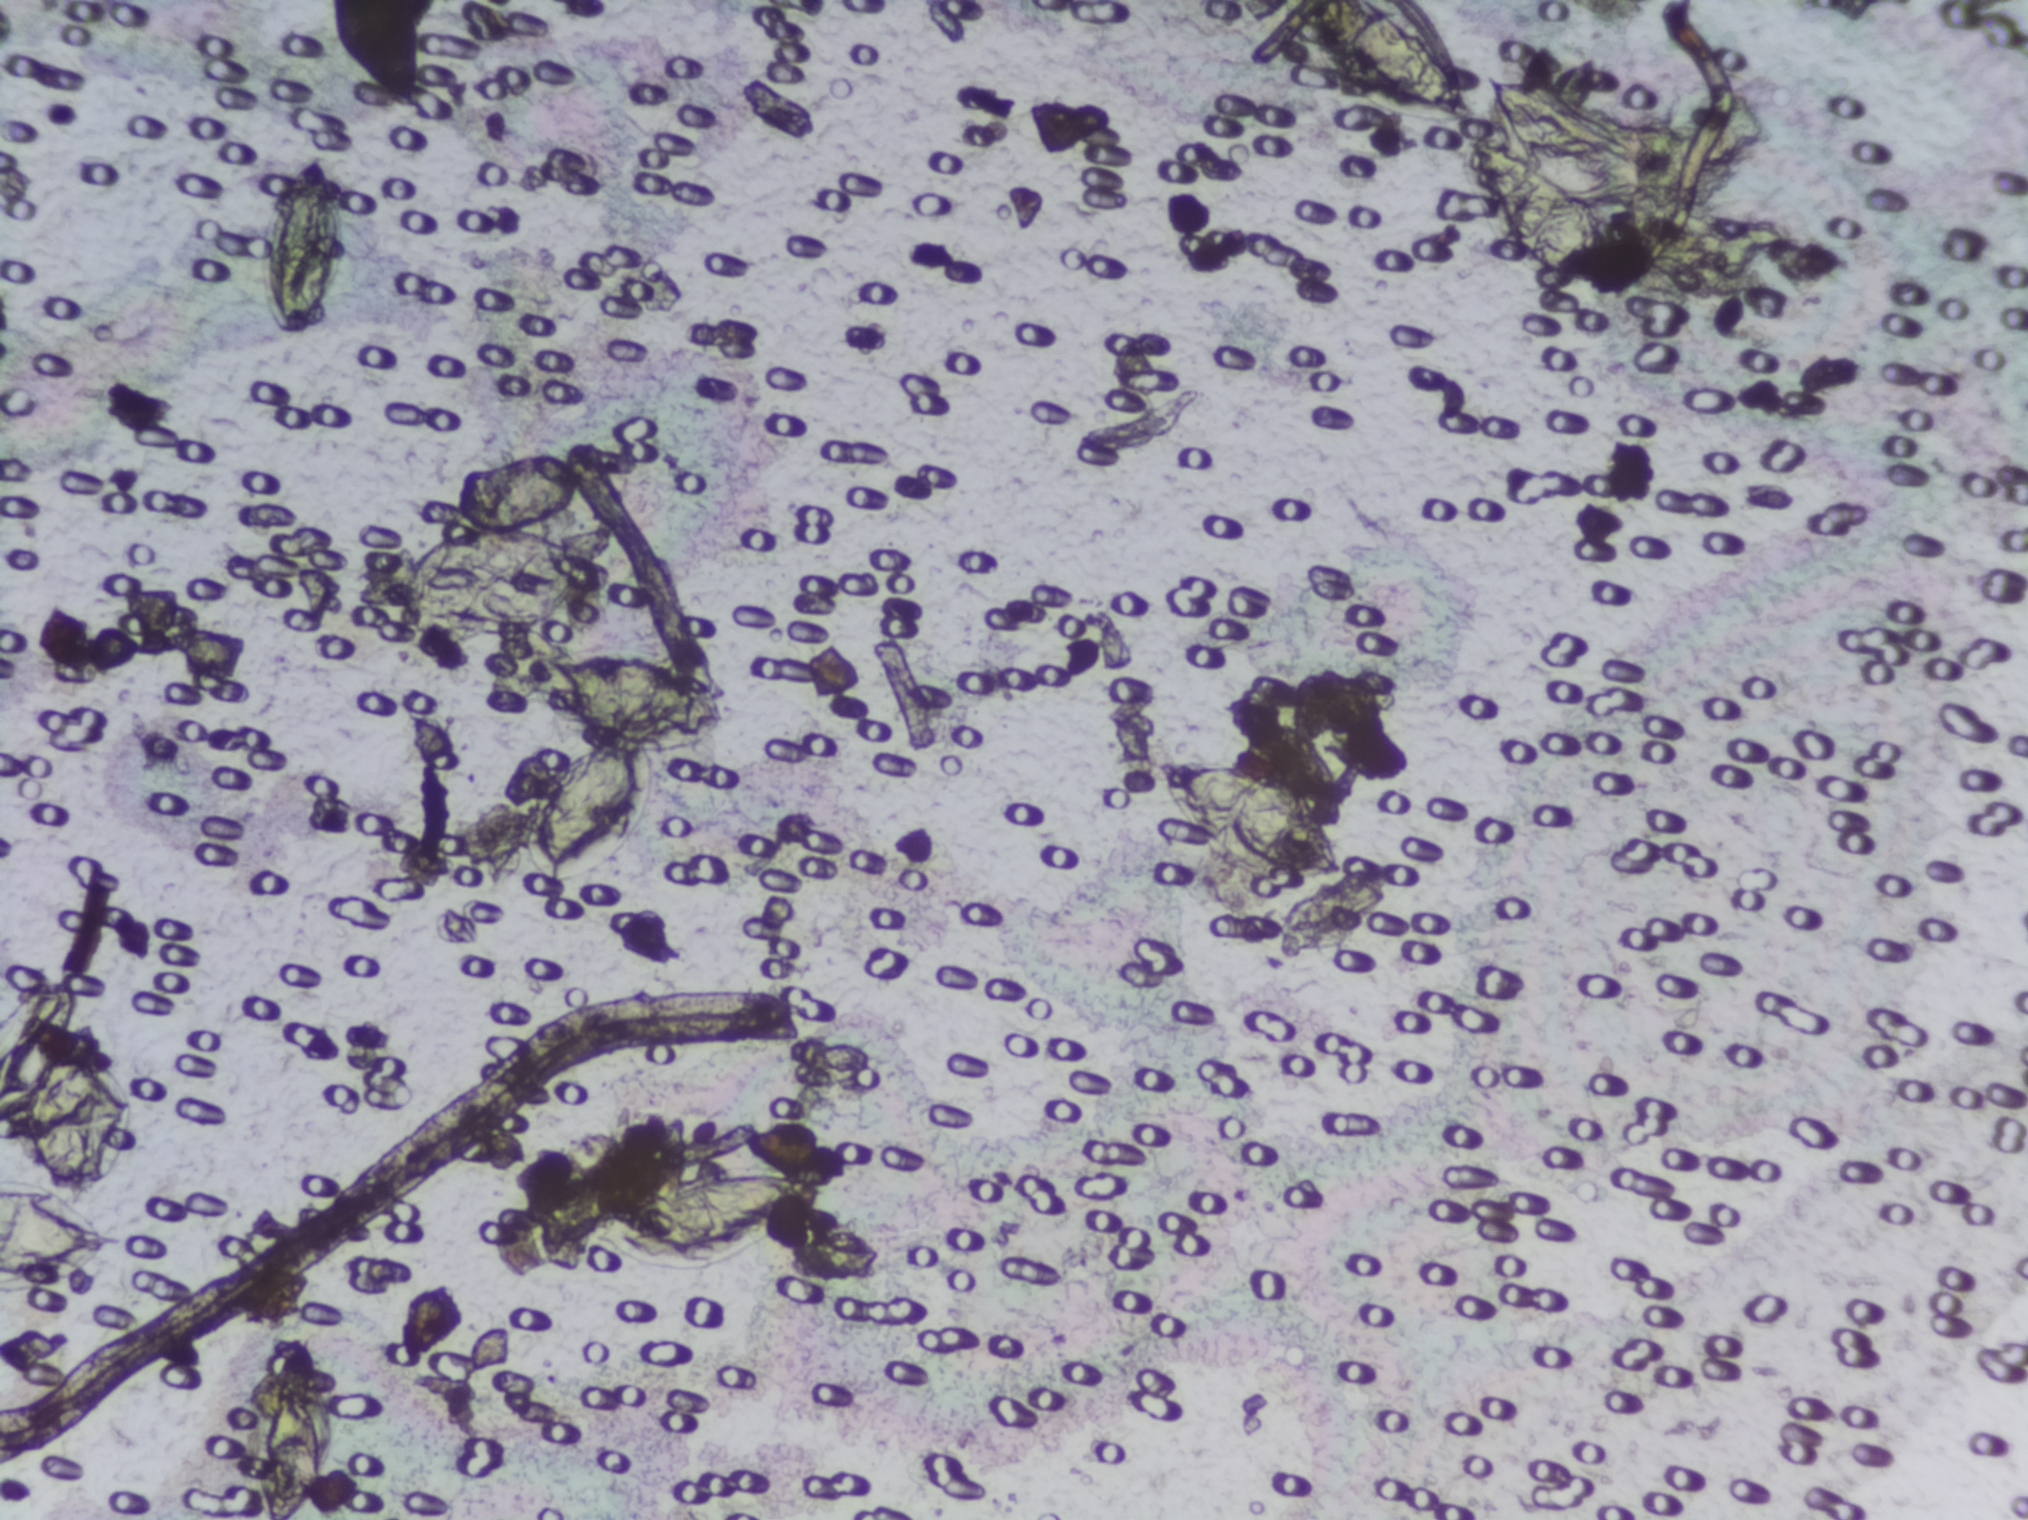
Photograph from an automated digital microscope: urine filter membrane, 4× objective.
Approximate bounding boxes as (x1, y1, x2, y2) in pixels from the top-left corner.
Ten areas of this image are outlined as Schistosoma eggs, from left to right: (0, 964, 137, 1190) (reaching the left edge of the frame); (0, 1192, 152, 1286) (reaching the left edge of the frame); (233, 1321, 338, 1519) (reaching the bottom edge of the frame); (250, 143, 346, 344); (383, 519, 593, 644); (507, 643, 738, 892); (582, 1150, 839, 1263); (1121, 656, 1386, 883); (1287, 0, 1468, 121) (reaching the top edge of the frame); (1454, 66, 1782, 291). About 7.9% of the image's pixels are marked (the marked pixels themselves, not the boxes around them). An outlined area can hold more than one egg.